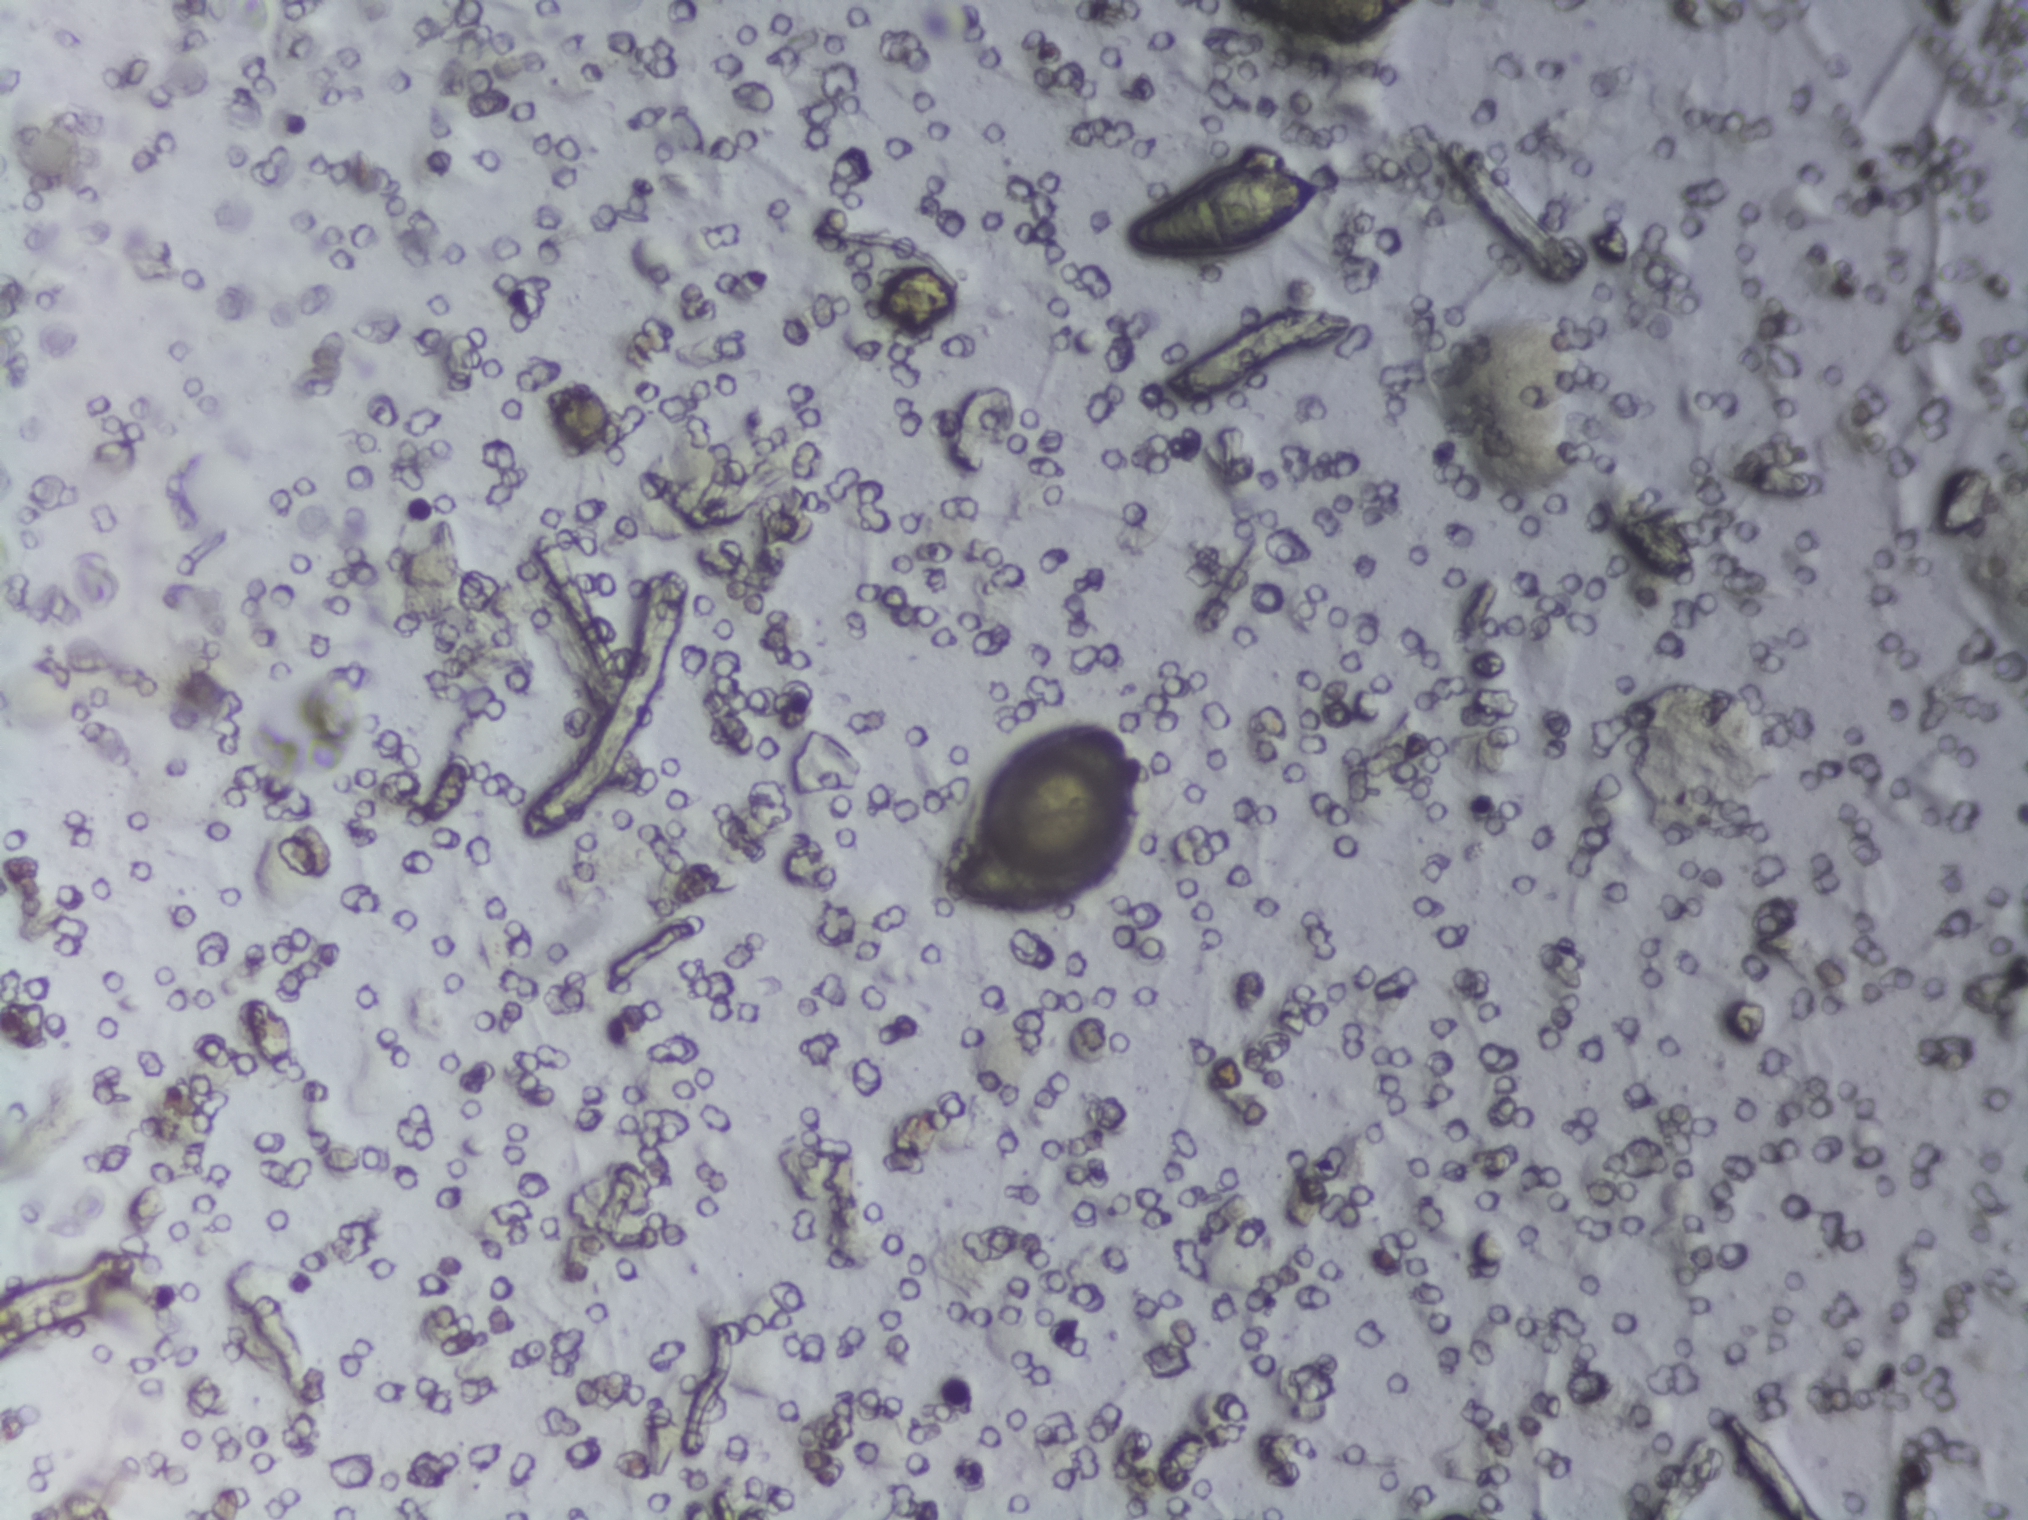
One field of view of a urine filter membrane, 4× objective, 2028 × 1520 pixels.
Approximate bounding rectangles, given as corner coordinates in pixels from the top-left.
Outlined Schistosoma egg areas, left to right:
1. (x1=944, y1=724, x2=1143, y2=919)
2. (x1=1120, y1=159, x2=1331, y2=262)
A single outlined area may contain several eggs.